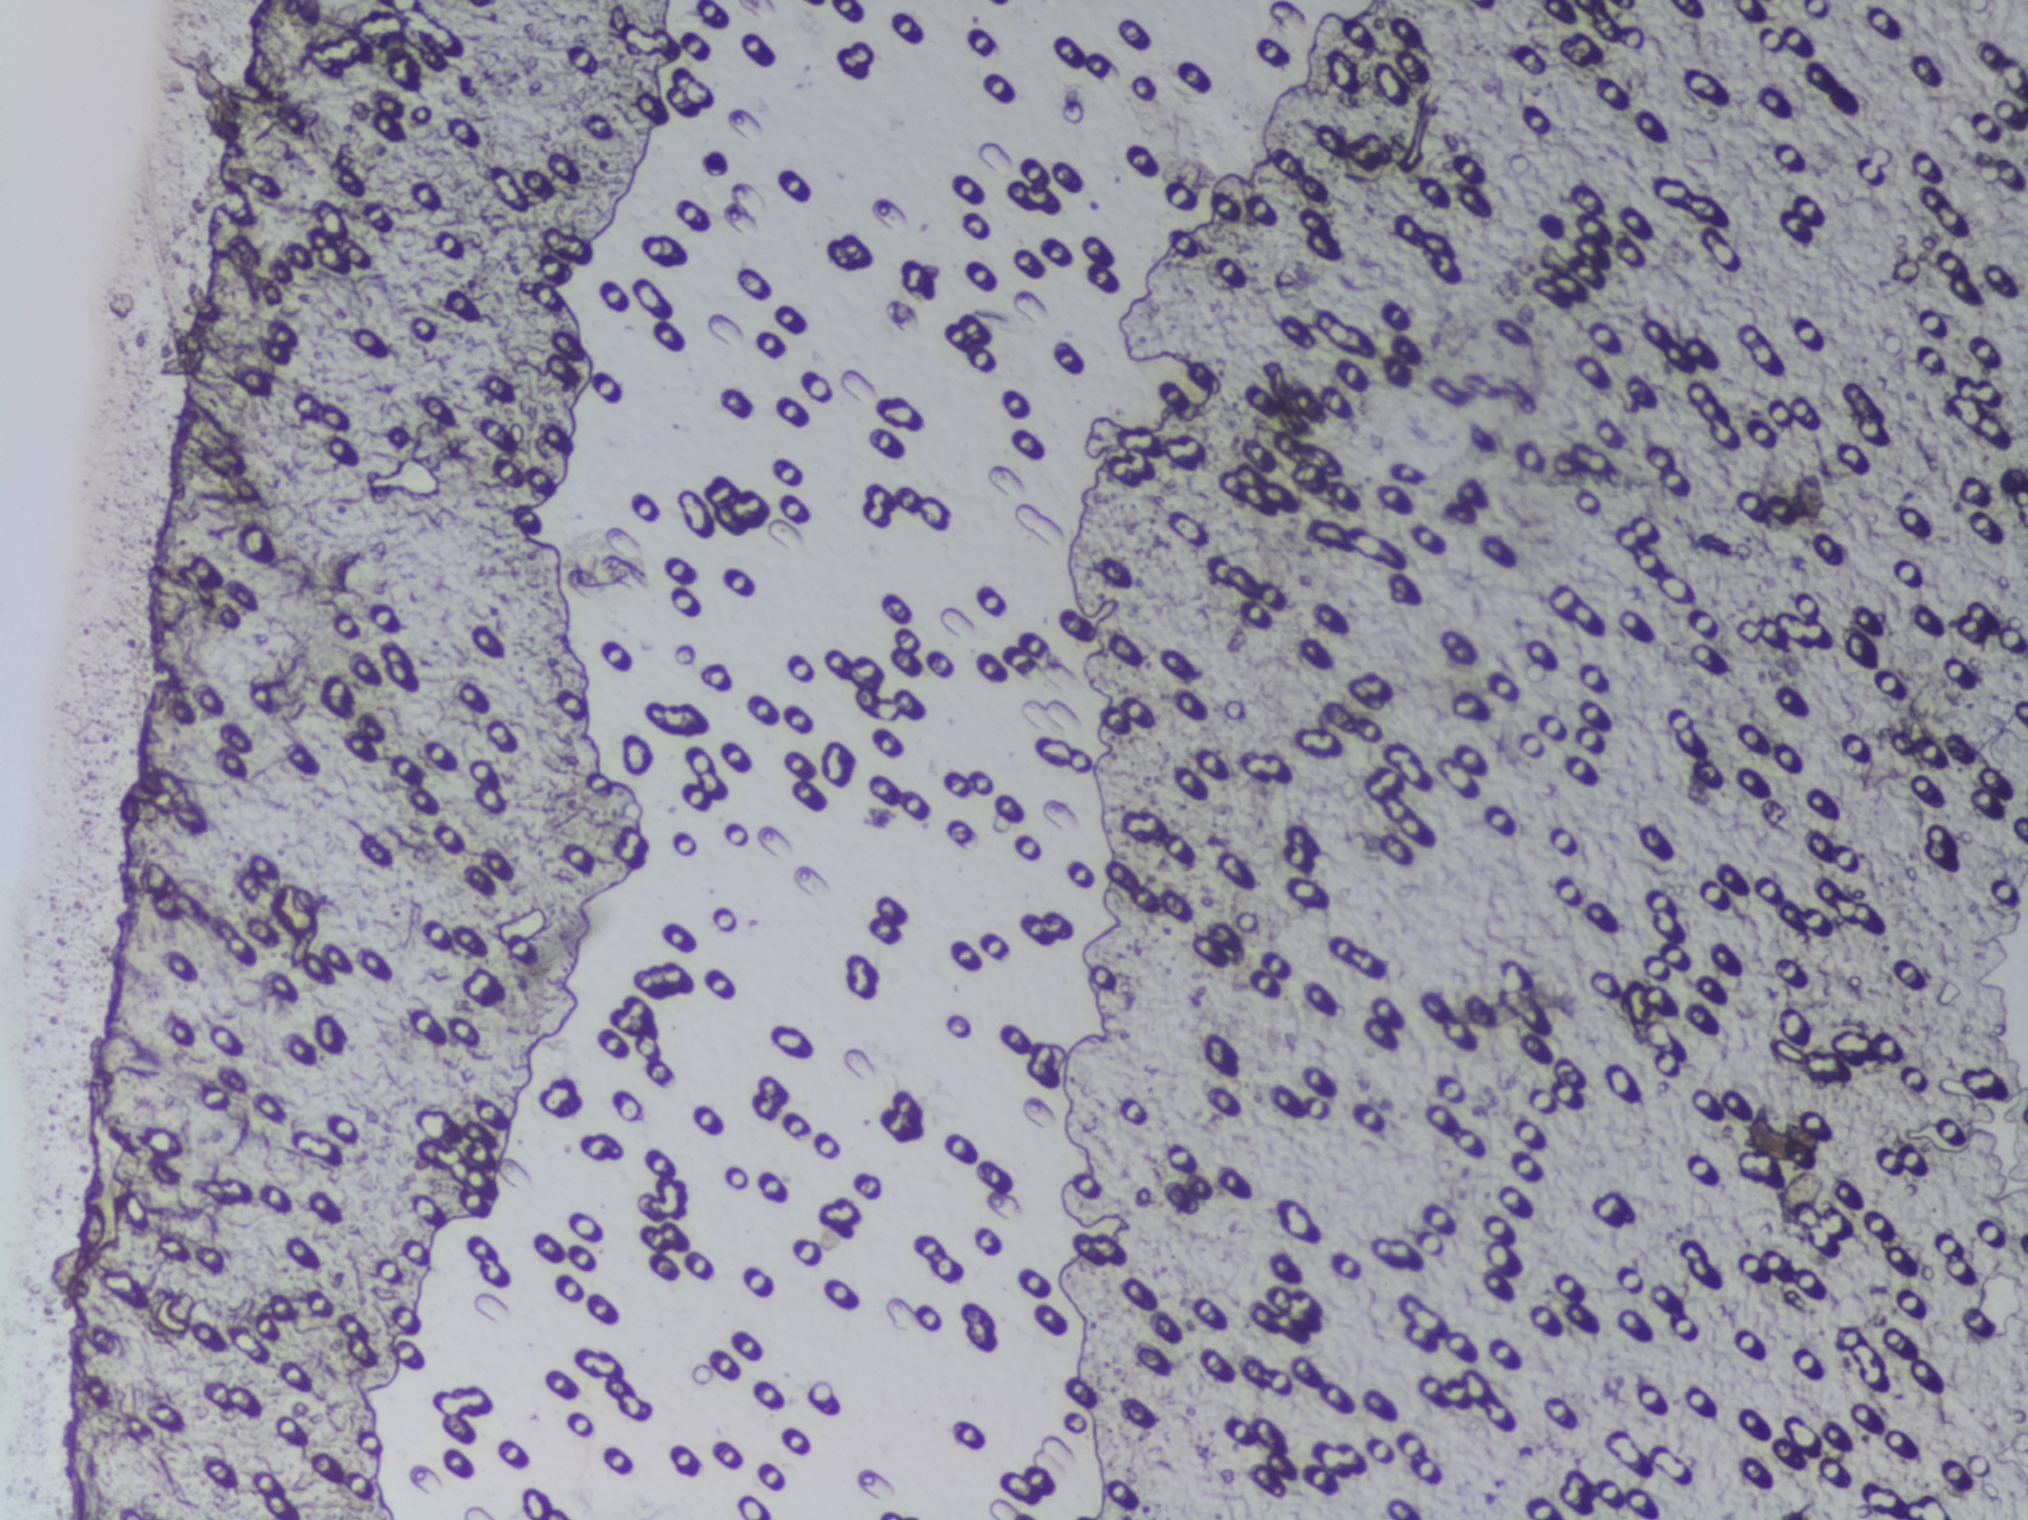
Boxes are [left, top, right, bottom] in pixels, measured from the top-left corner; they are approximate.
The expert annotation outlines no Schistosoma egg in this image.
Microscope photograph (4× objective) of a membrane that a urine sample was filtered through.